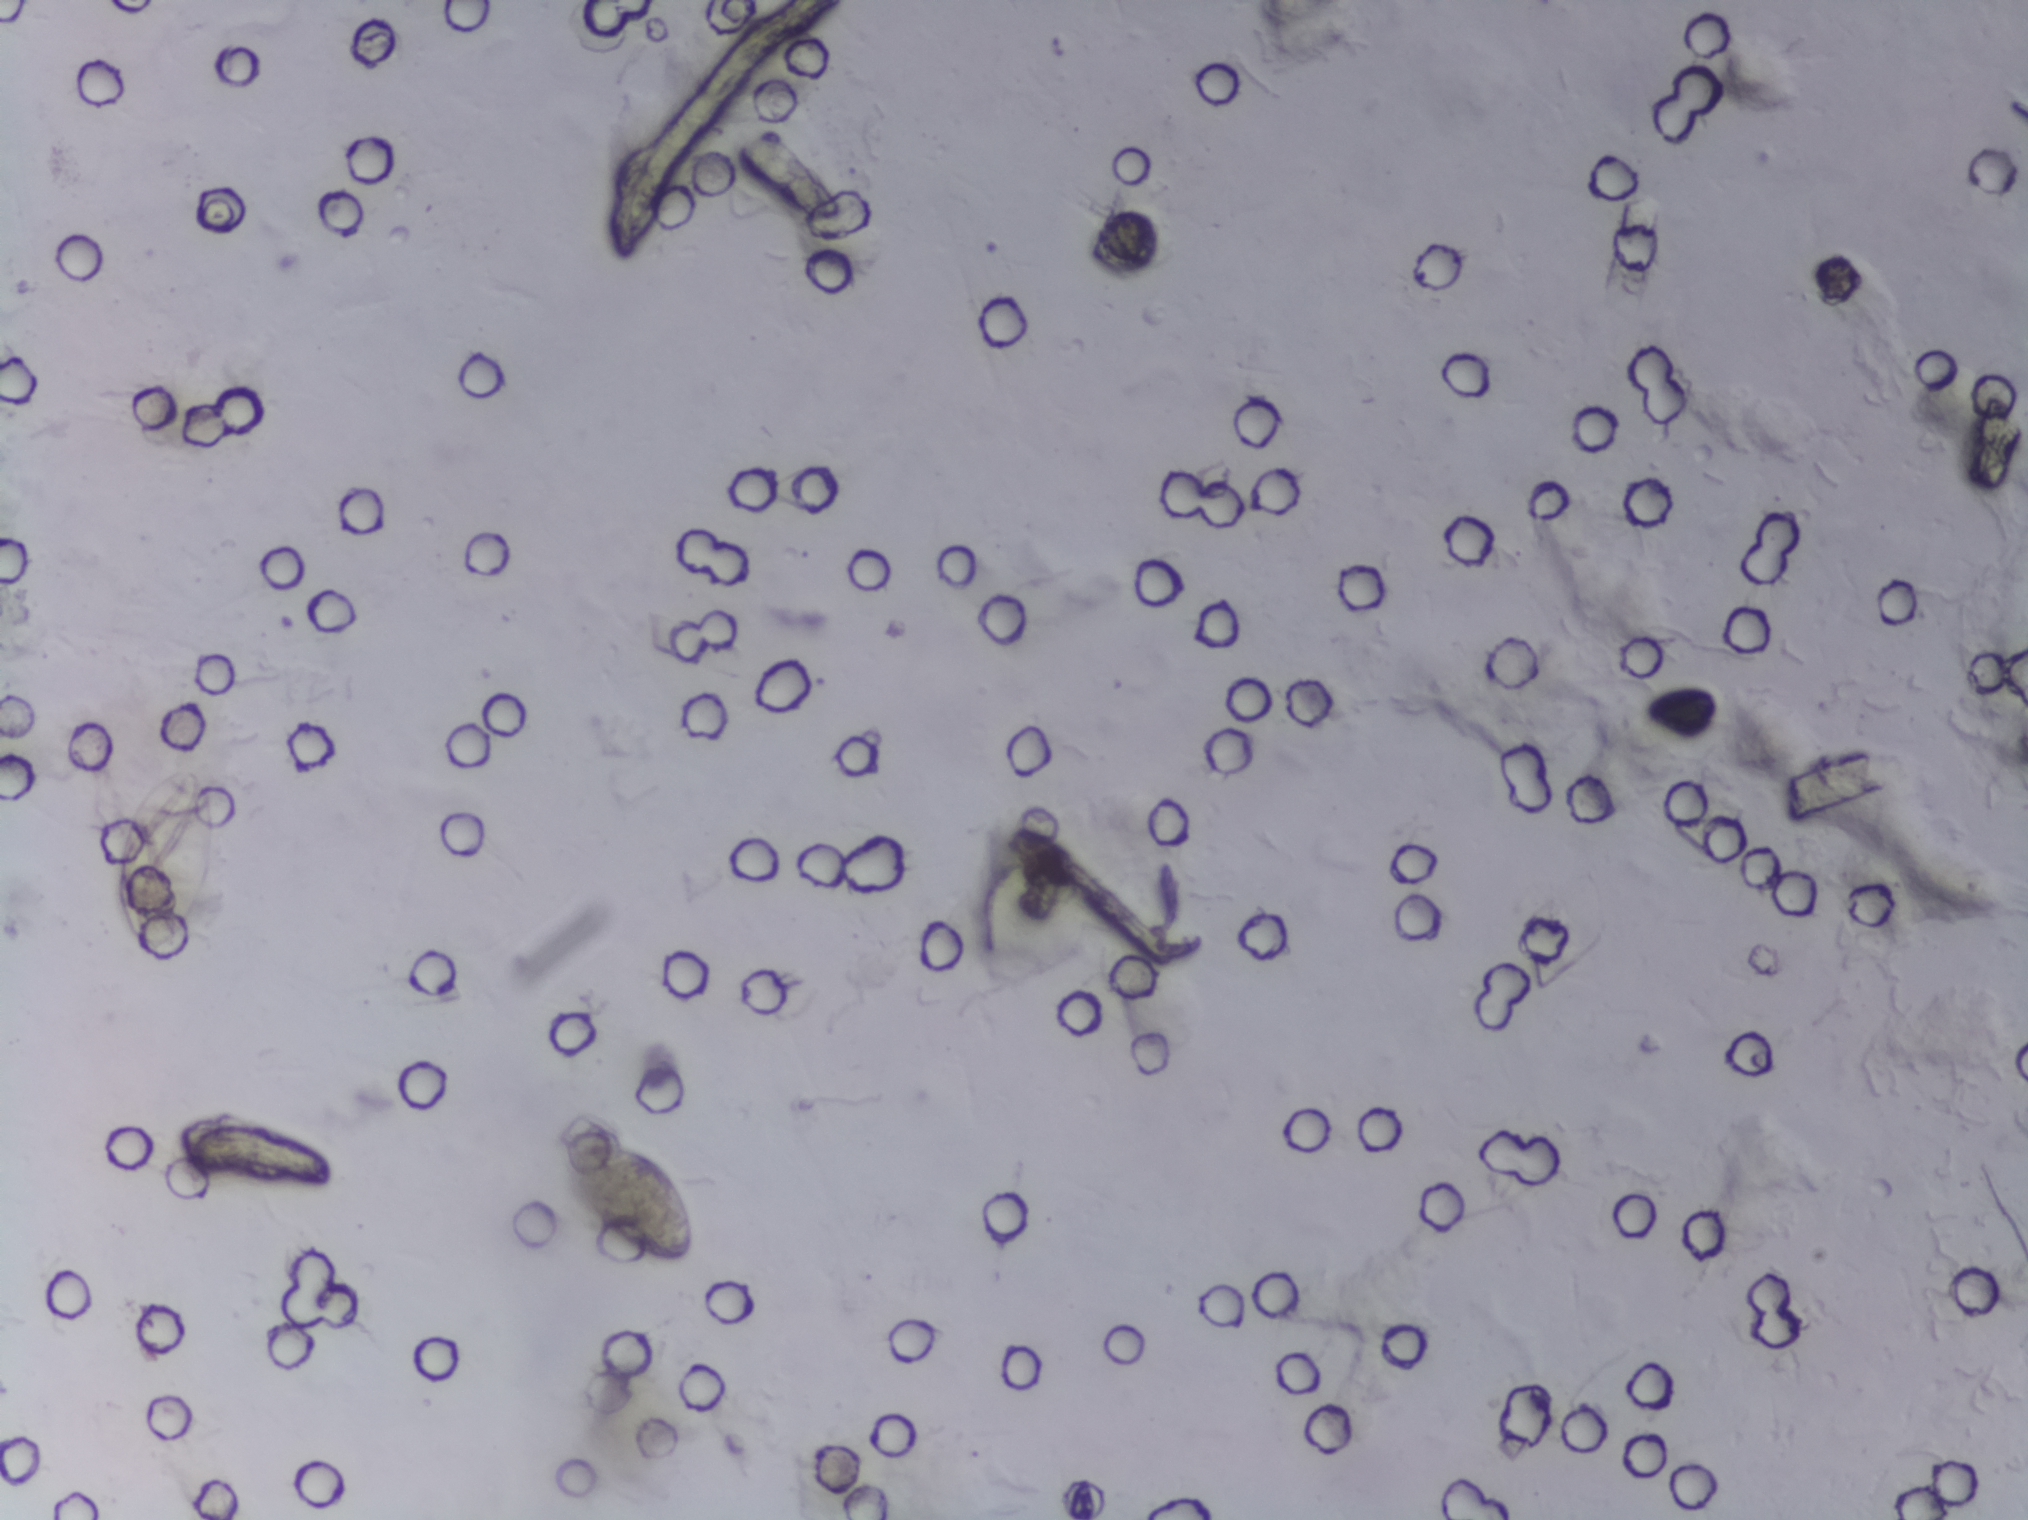
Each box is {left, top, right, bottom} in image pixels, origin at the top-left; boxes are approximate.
Findings: two areas outlined as Schistosoma eggs. Locations: {114, 763, 216, 958}; {550, 1131, 697, 1266}. A single outlined area may contain several eggs.
Microscope photograph (4× objective) of a membrane that a urine sample was filtered through.